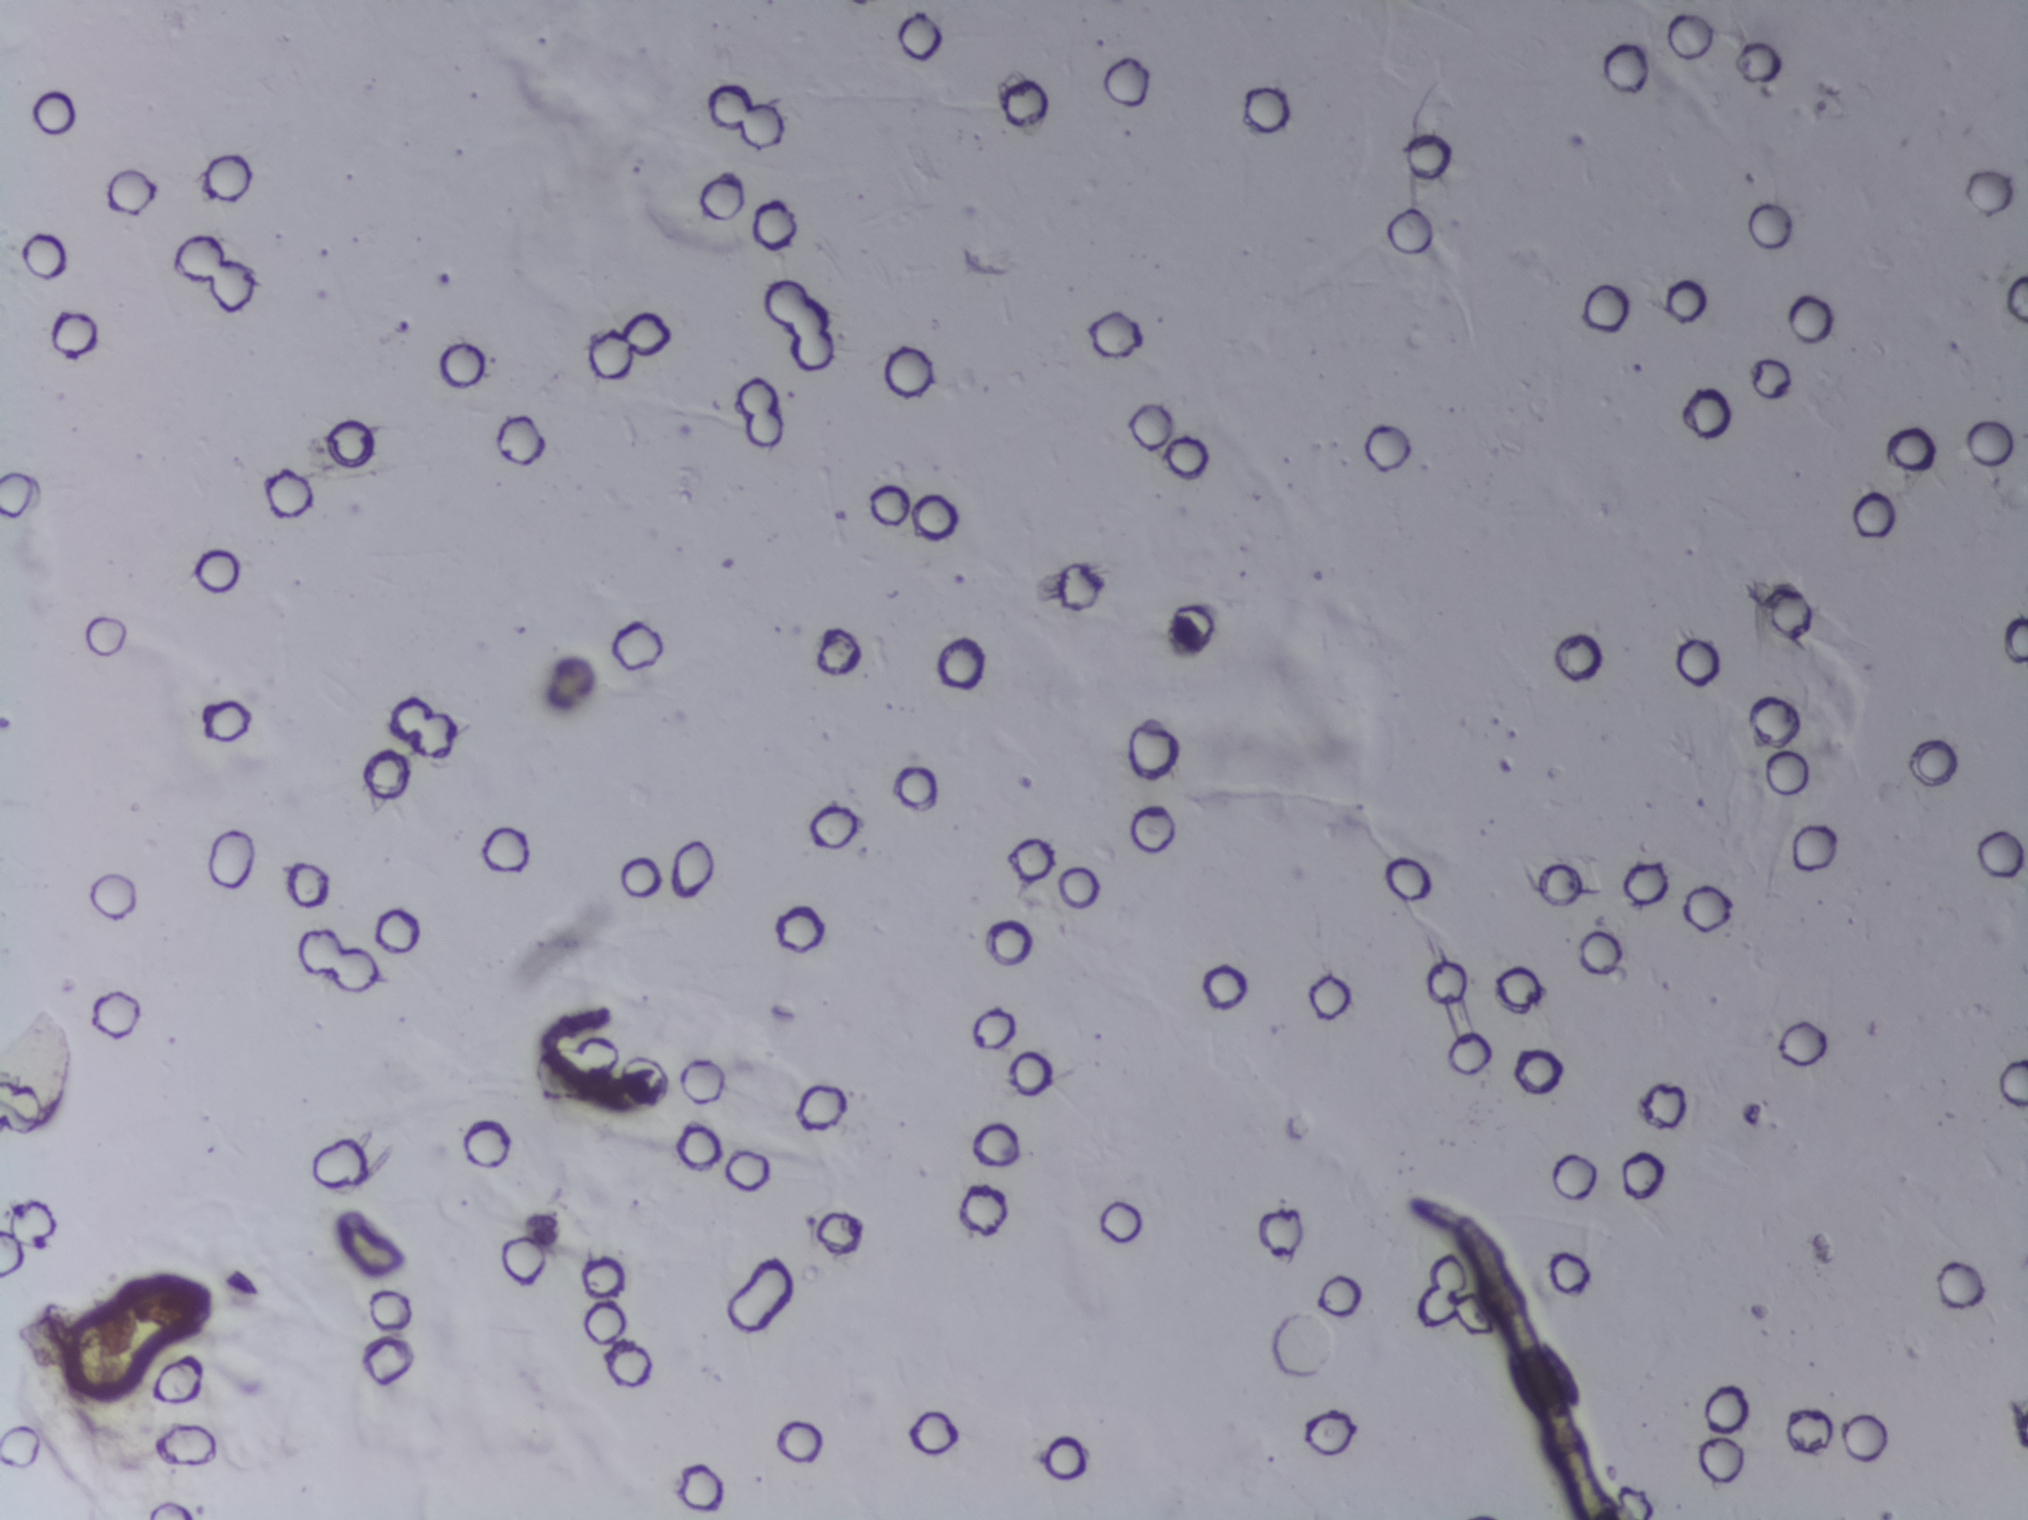
Photomicrograph of a urine filtration membrane, 4× objective. The image covers about 1.5 × 1.1 mm of the membrane.
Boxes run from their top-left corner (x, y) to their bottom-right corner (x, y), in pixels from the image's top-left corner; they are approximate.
Schistosoma egg areas, outlined: (0, 1005) to (73, 1138) (reaching the left edge of the frame). A single outlined area may contain several eggs.